Microscope photograph (4× objective) of a membrane that a urine sample was filtered through. The image covers about 1.5 × 1.1 mm of the membrane.
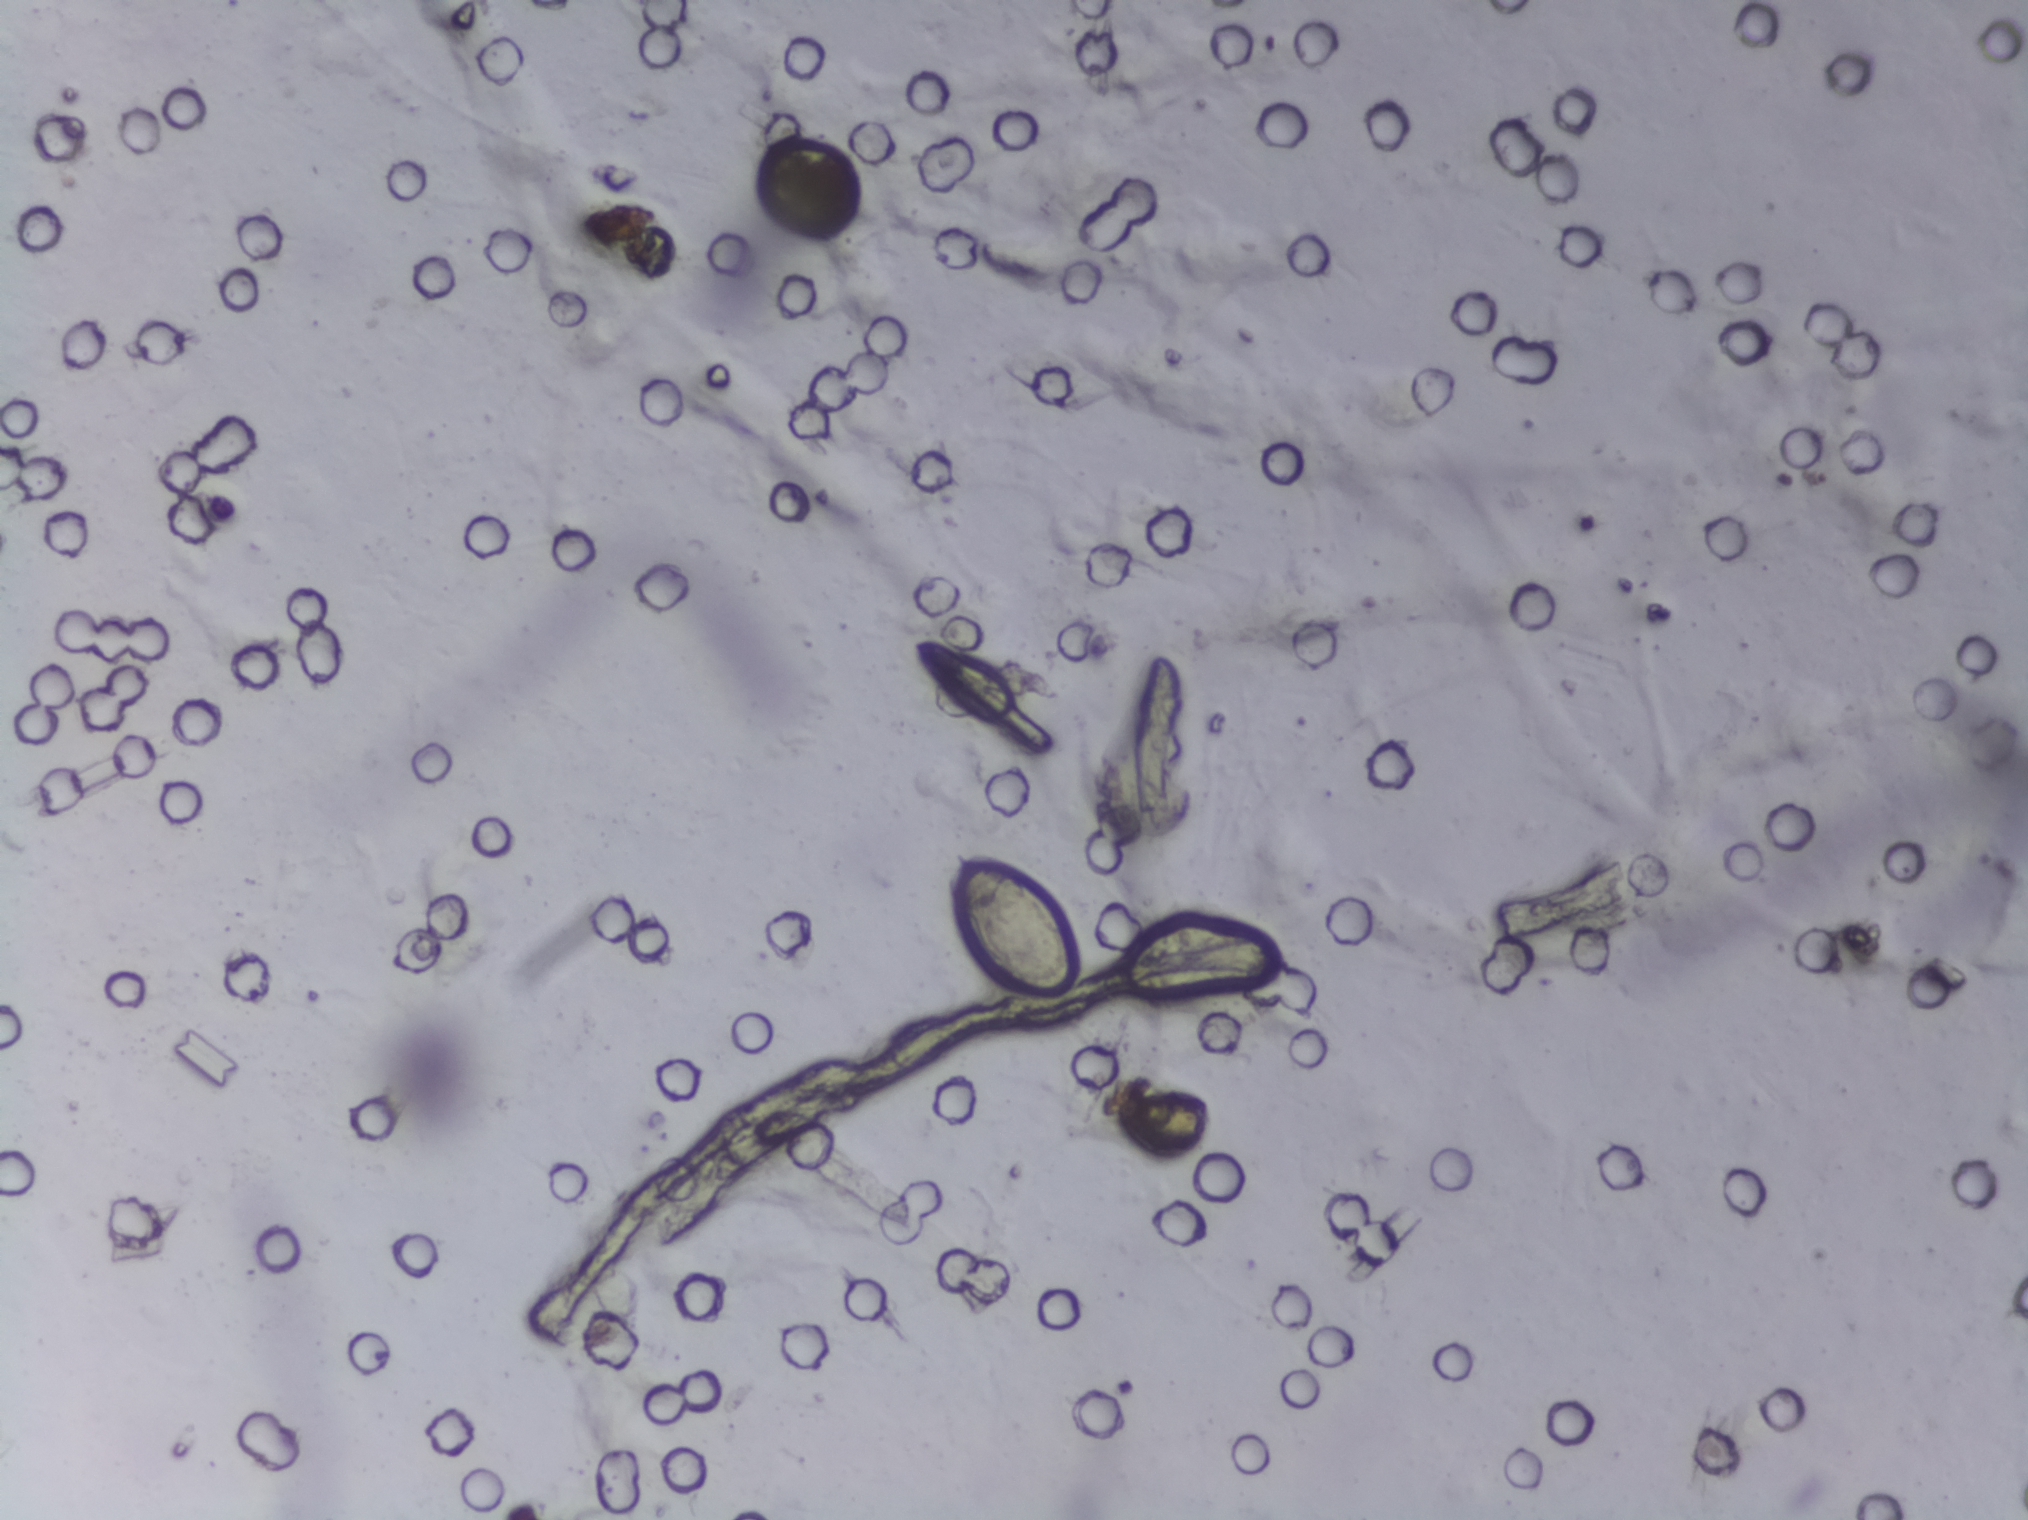
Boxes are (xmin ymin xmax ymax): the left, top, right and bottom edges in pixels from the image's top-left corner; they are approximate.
Findings: one area outlined as Schistosoma eggs. Location: (xmin=954 ymin=848 xmax=1077 ymax=995). About 0.4% of the image's pixels are marked (the marked pixels themselves, not the box around them). A single outlined area may contain several eggs.